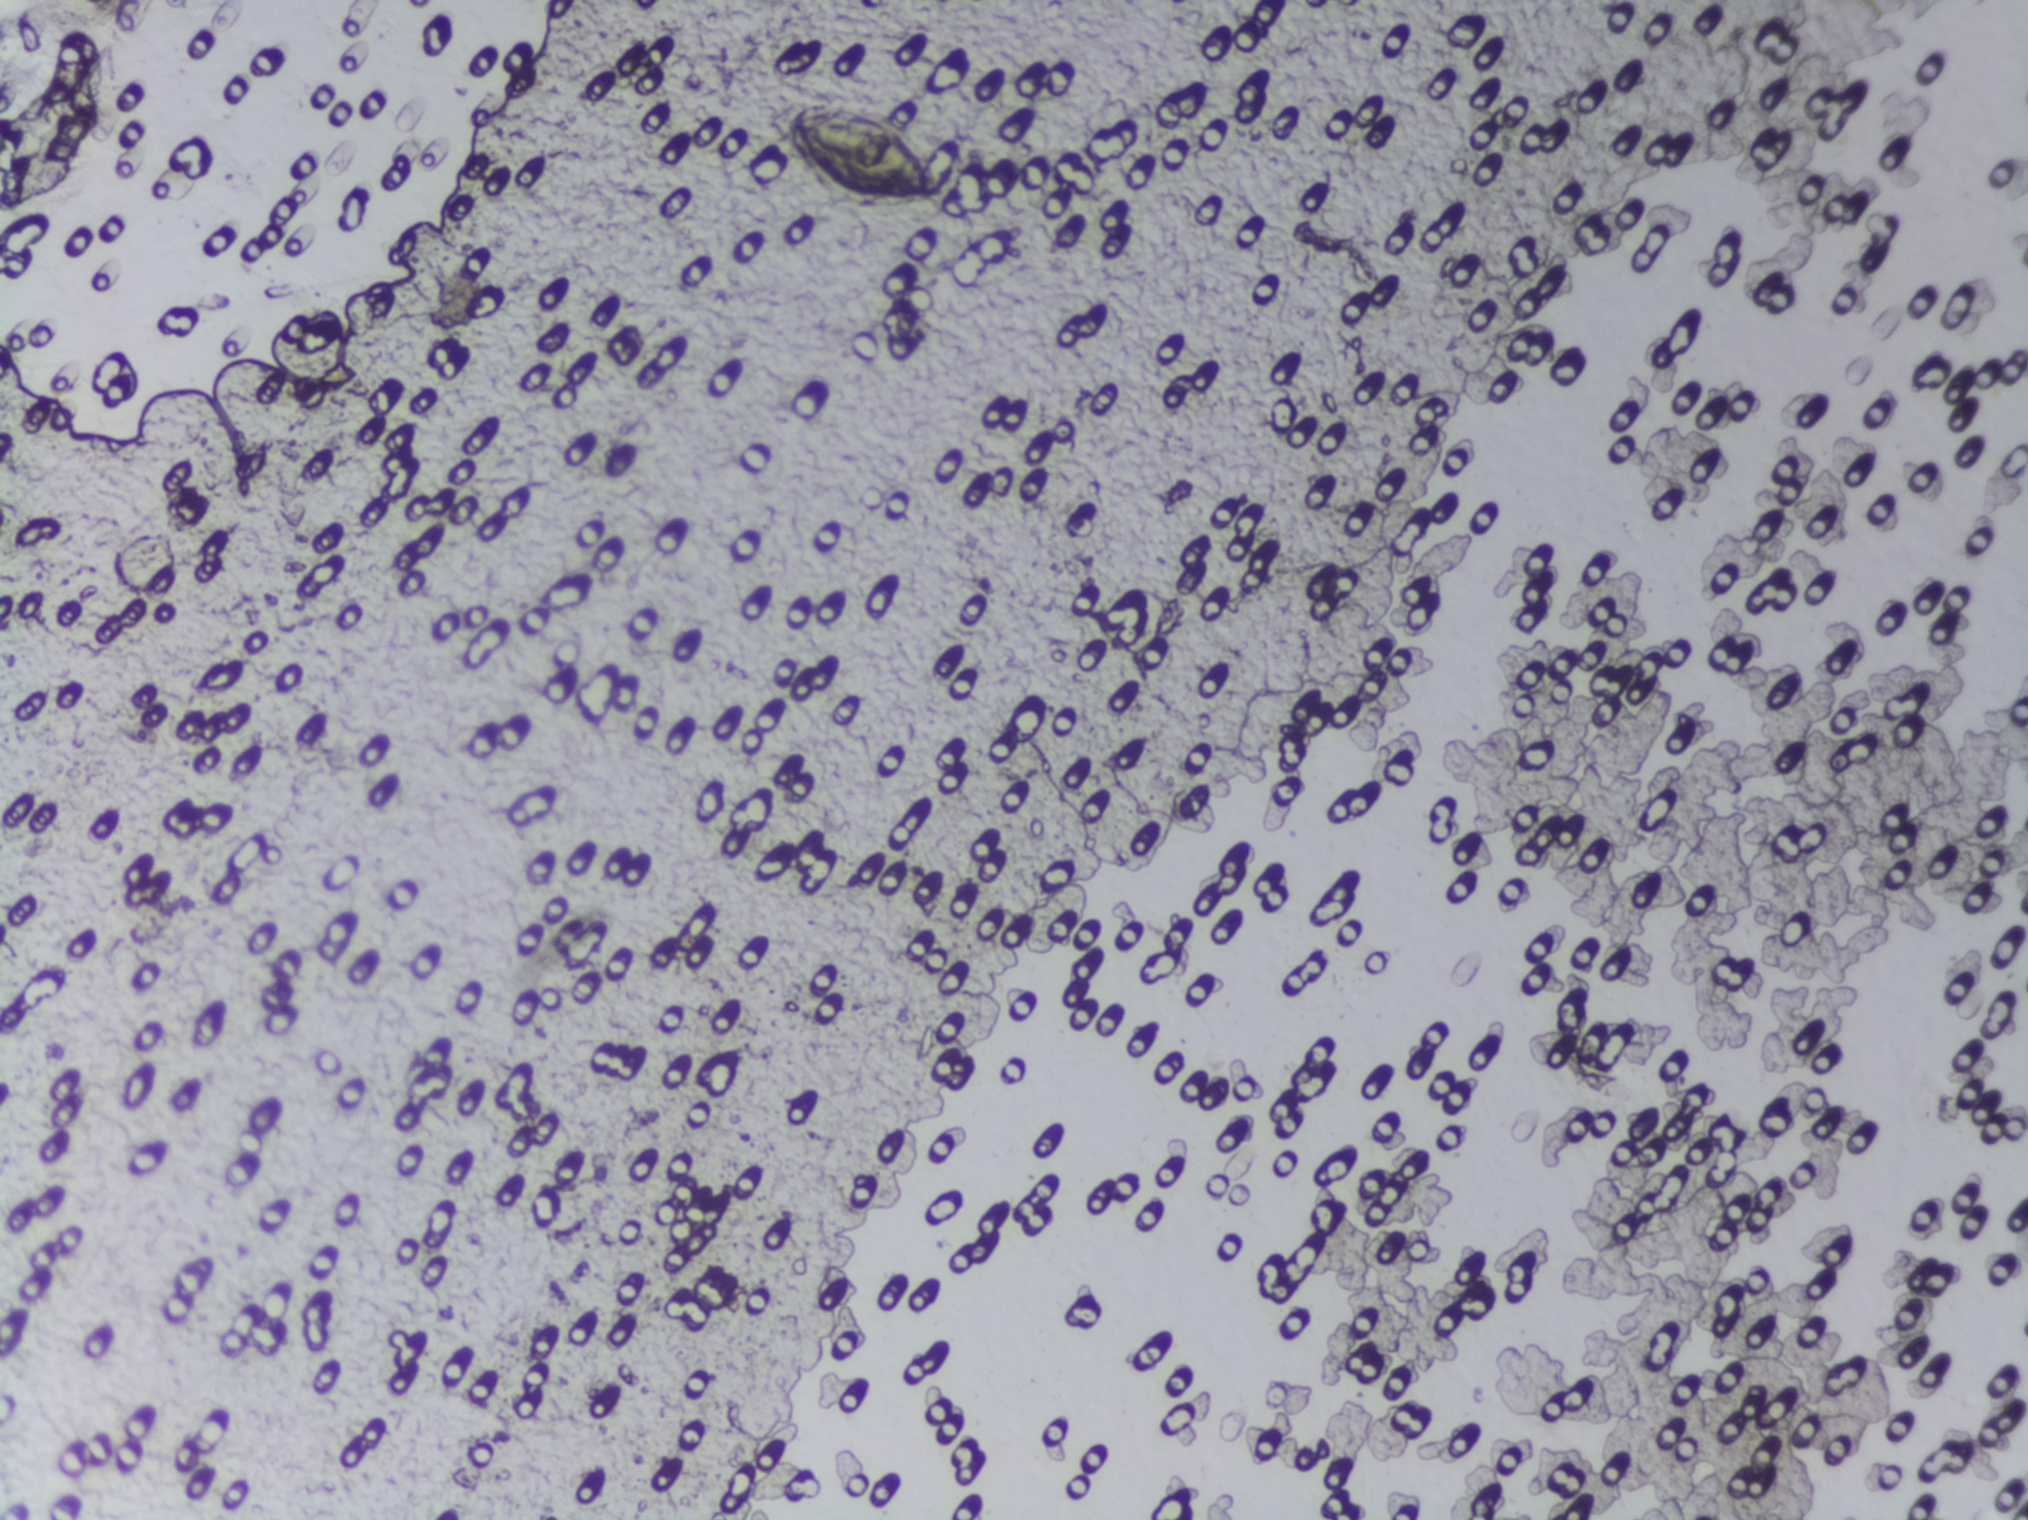
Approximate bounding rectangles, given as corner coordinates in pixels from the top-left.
Schistosoma eggs are outlined in one area of this image: (x1=791, y1=101, x2=945, y2=205). A single outlined area may contain several eggs. Any one outlined egg may, rarely, be S. mansoni rather than S. haematobium.
Urine filtration membrane under a 4× objective, photographed by an automated digital microscope.